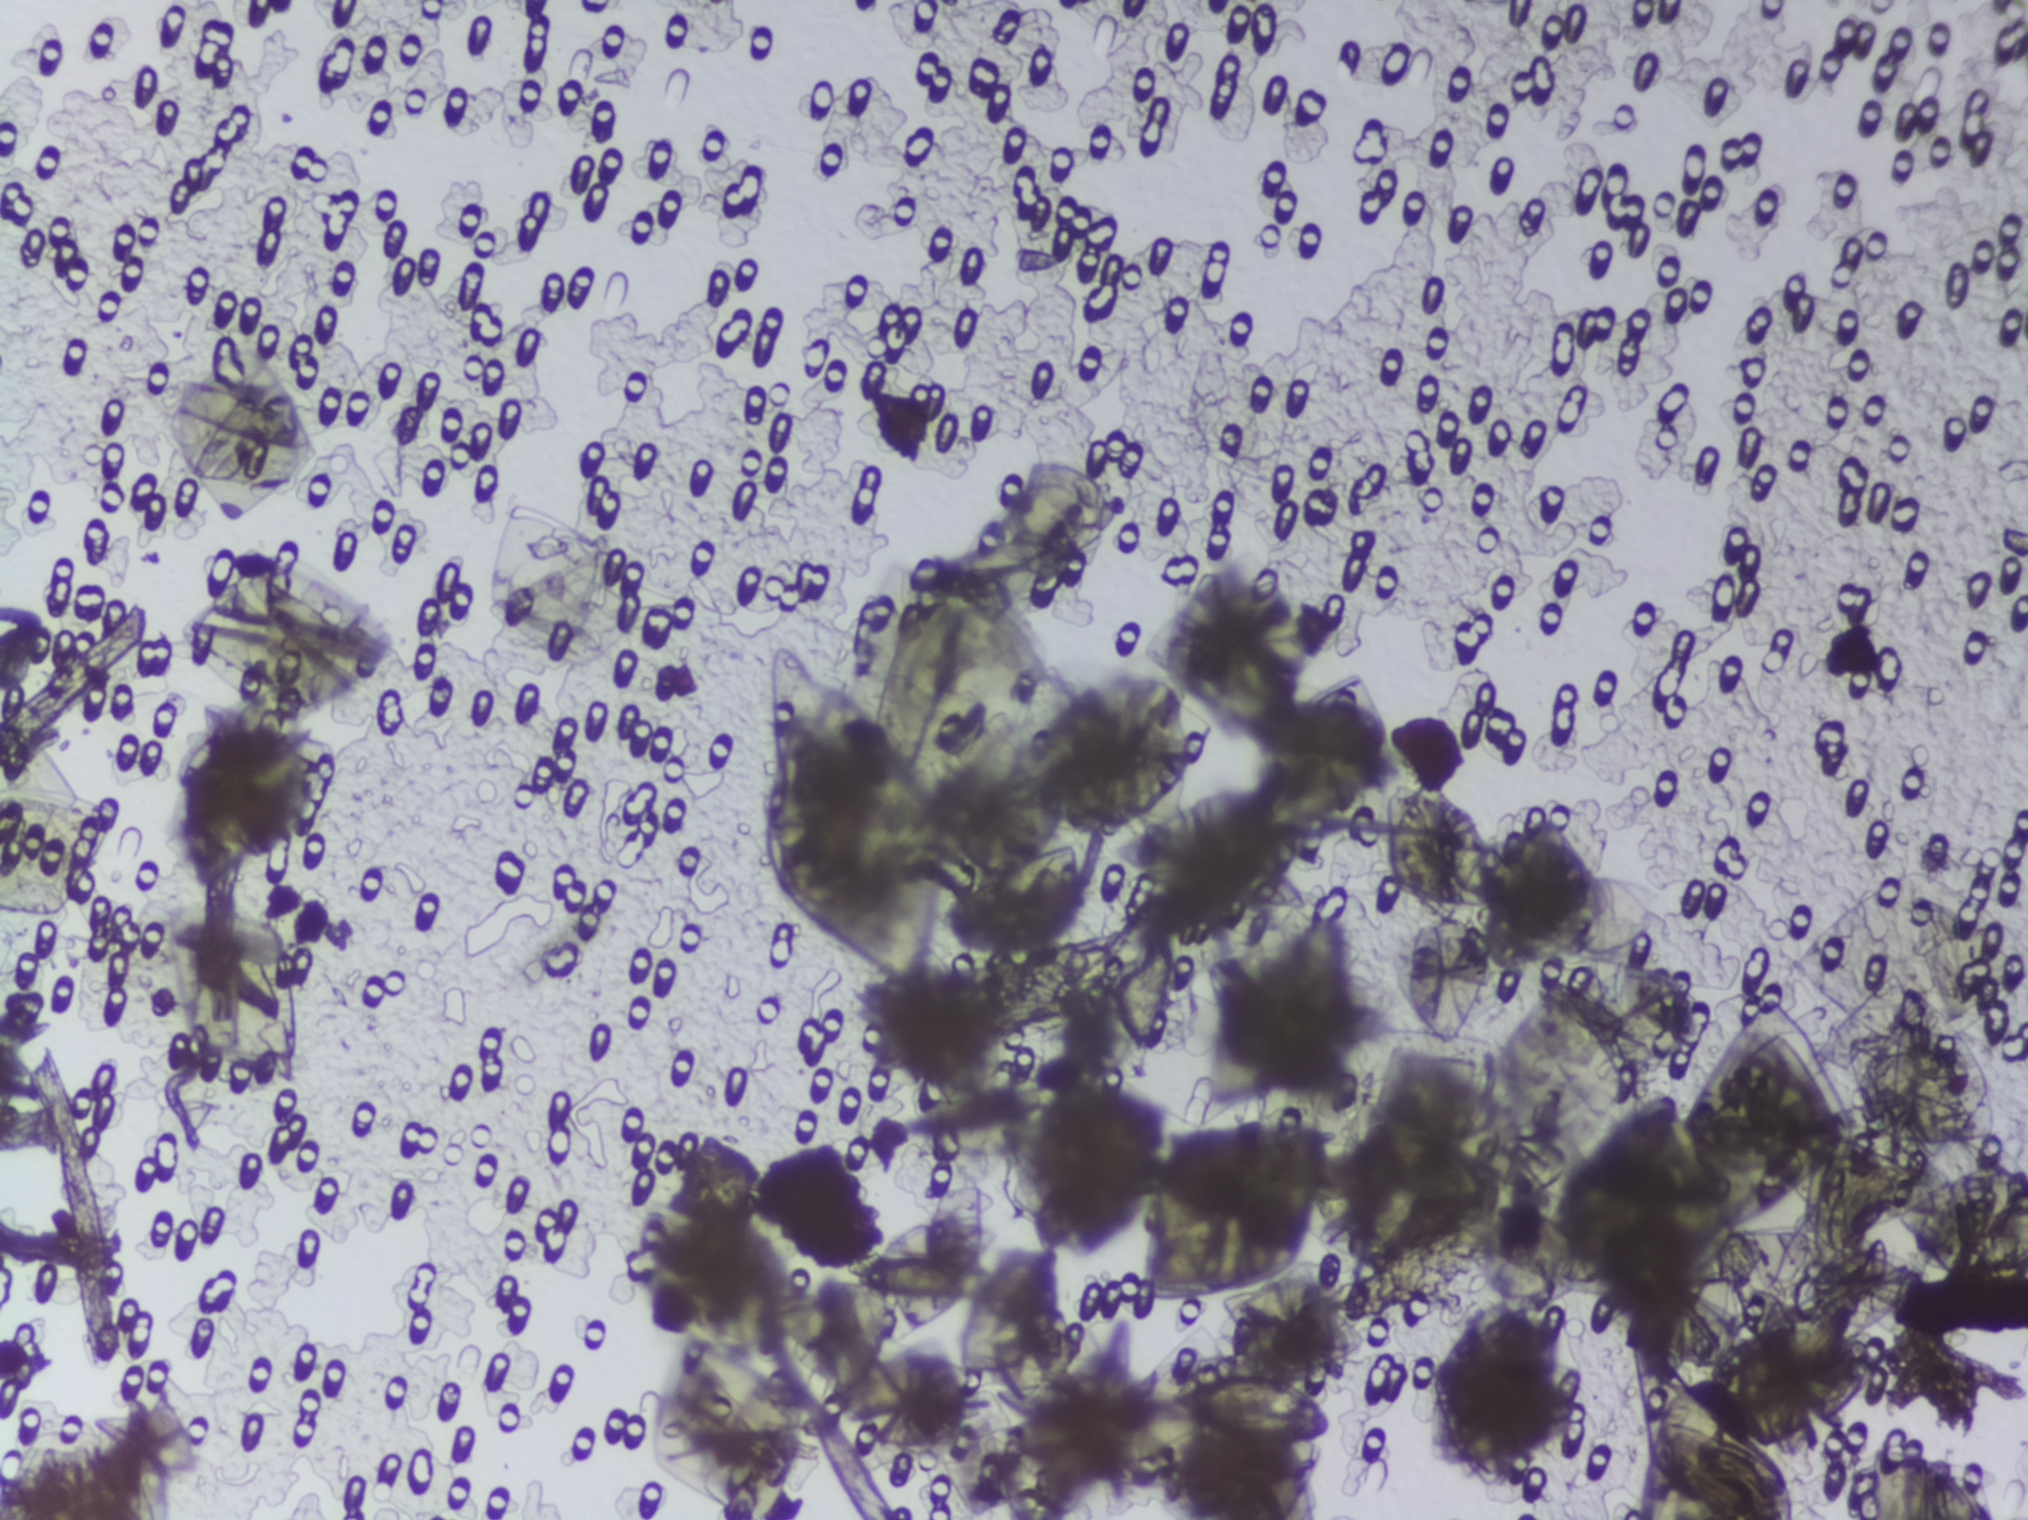
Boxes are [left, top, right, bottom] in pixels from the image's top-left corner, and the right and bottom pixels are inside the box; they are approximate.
{"schistosoma_egg_areas_xyxy_px": [[1166, 1370, 1328, 1451]]}
An outlined area can hold more than one egg.
Urine filtration membrane under a 4× objective, photographed by an automated digital microscope.